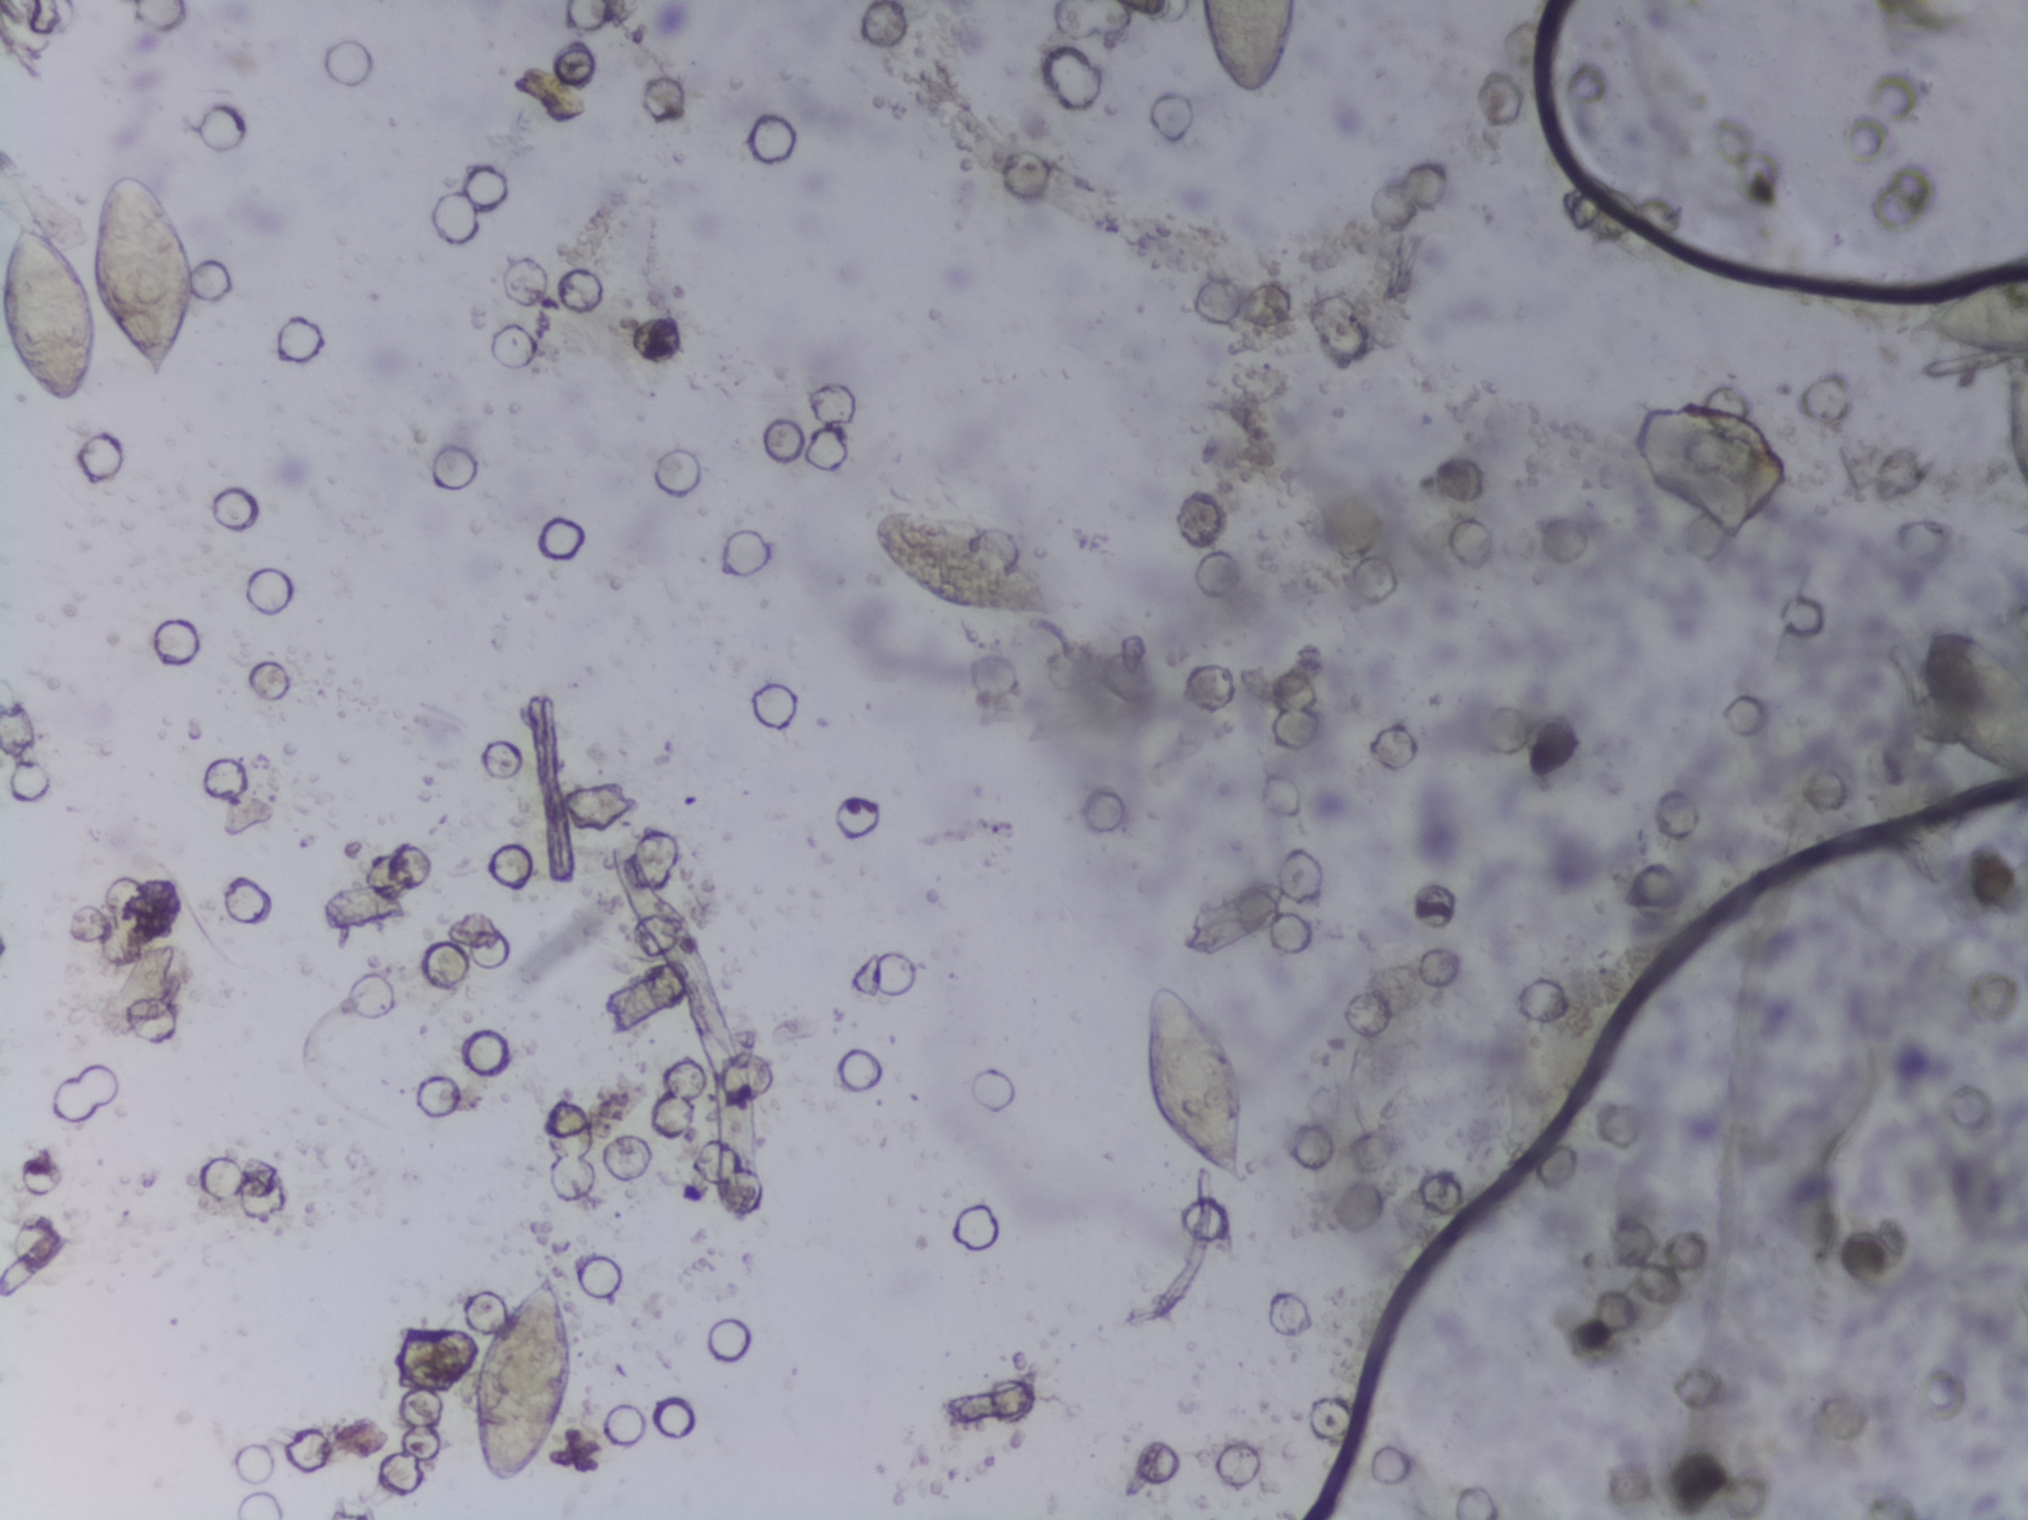
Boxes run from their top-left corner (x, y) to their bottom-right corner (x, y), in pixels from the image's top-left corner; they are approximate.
Schistosoma eggs are outlined in the expert annotation at (0, 164) to (204, 407) (reaching the left edge of the frame); (460, 1271) to (575, 1491); (869, 507) to (1056, 617); (1138, 984) to (1248, 1190); (1195, 0) to (1302, 95) (reaching the top edge of the frame); (1900, 275) to (2027, 354) (reaching the right edge of the frame); (1911, 626) to (2027, 784) (reaching the right edge of the frame). A single outlined area may contain several eggs. Any one outlined egg may, rarely, be S. mansoni rather than S. haematobium.
Urine filter membrane photographed through a 4× microscope objective. The field of view is about 1.5 mm × 1.1 mm.